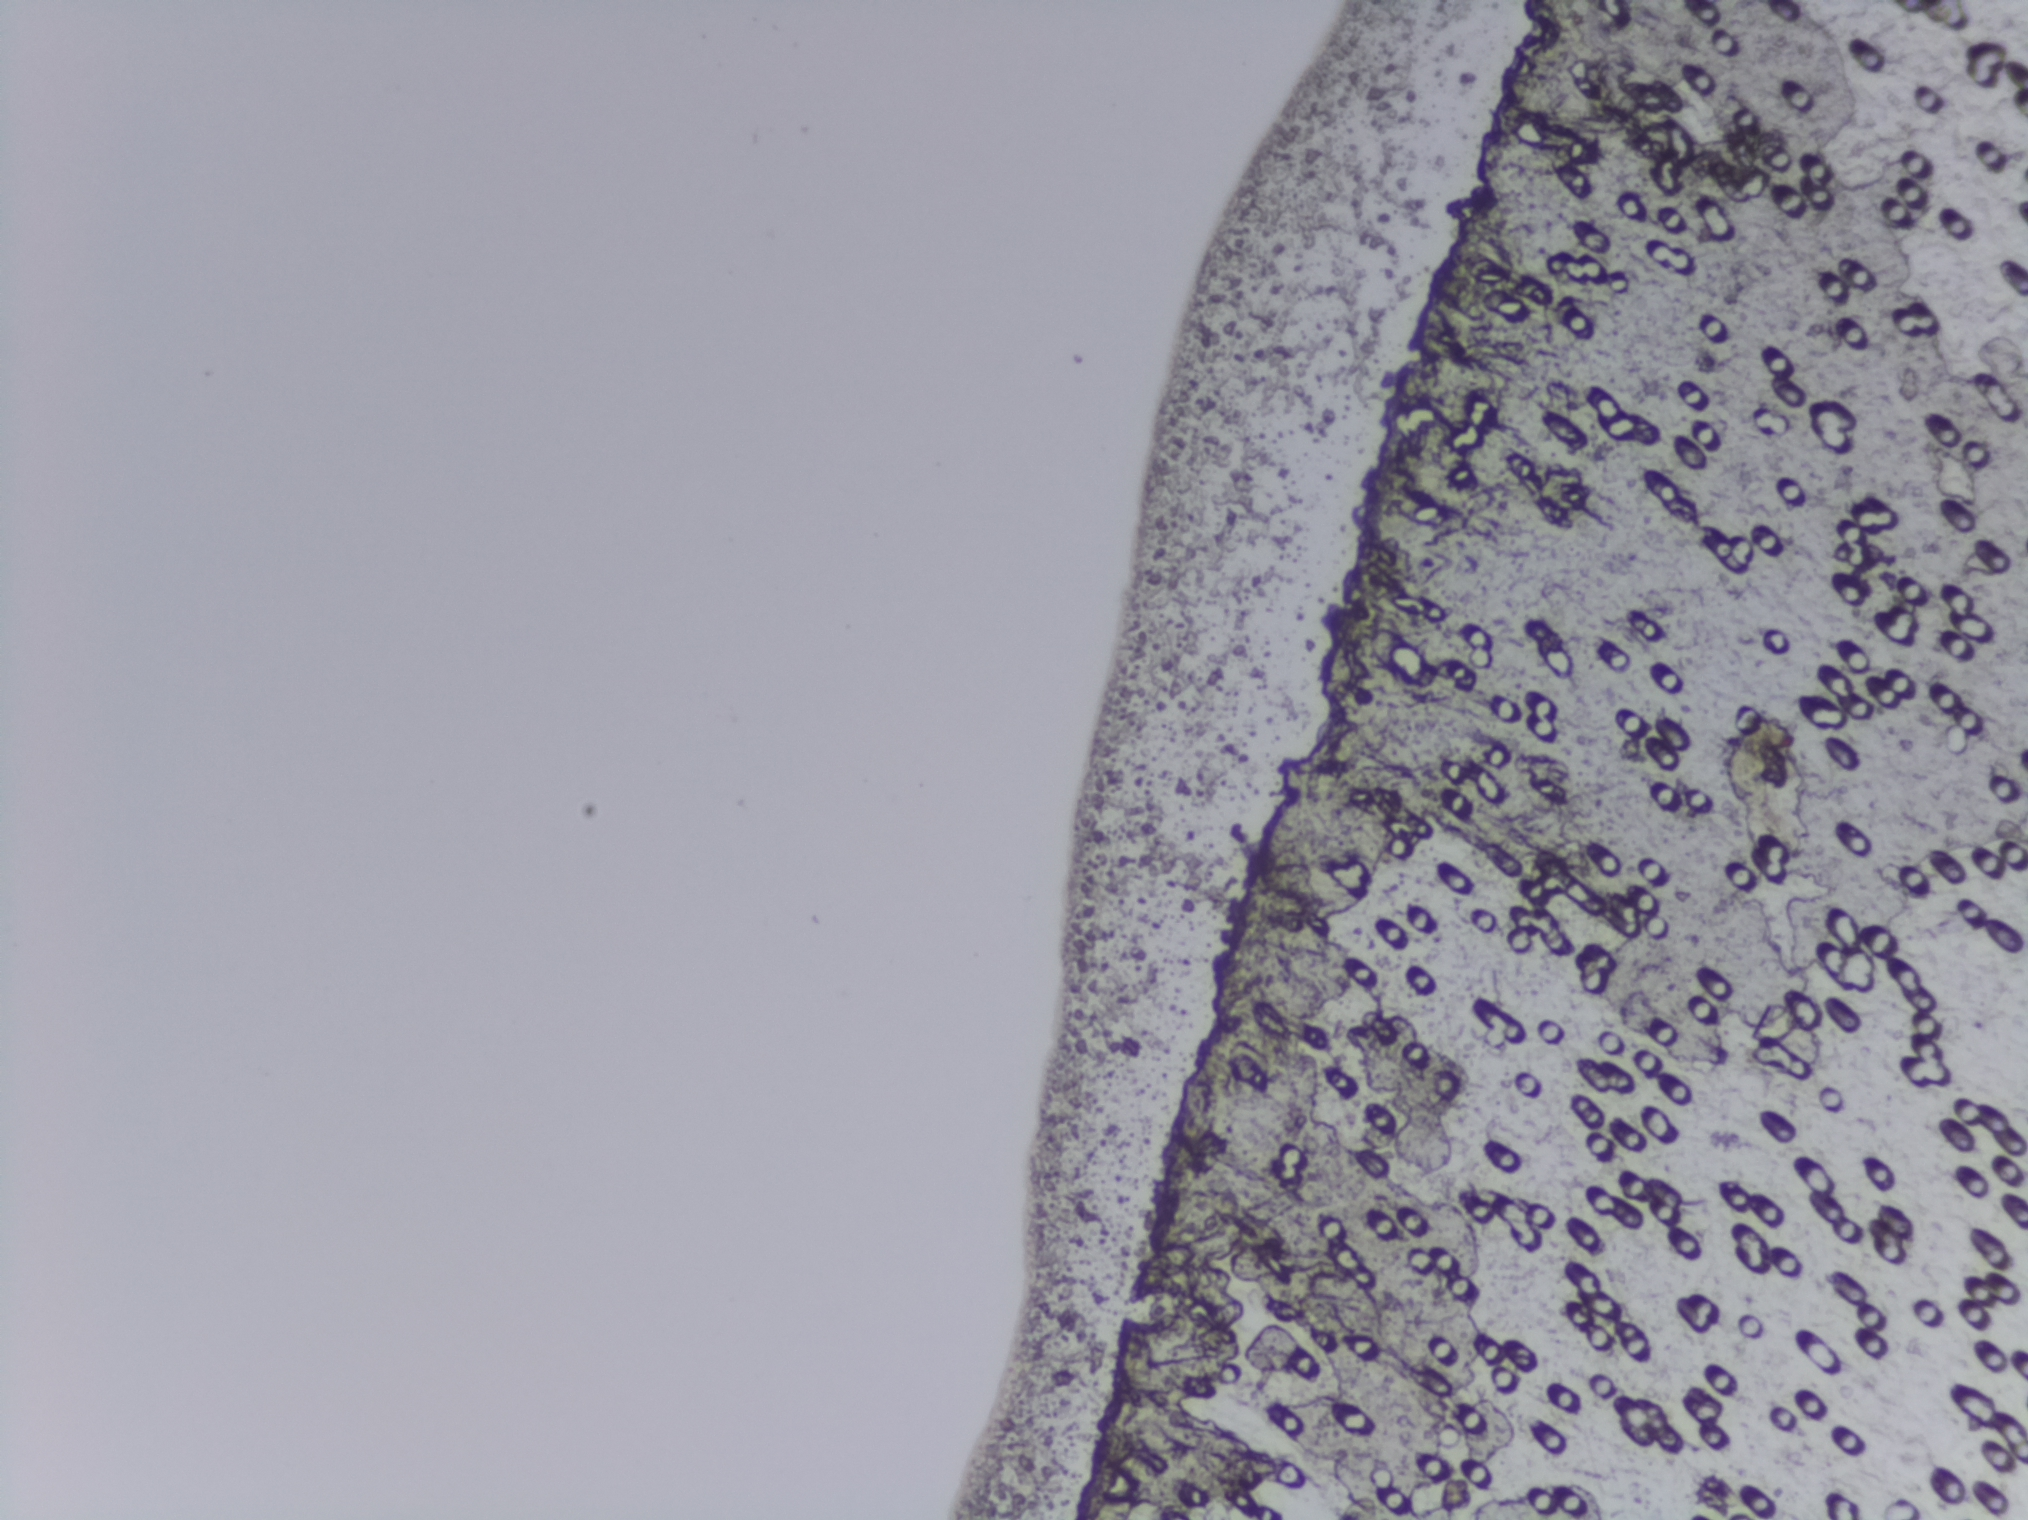
Microscope photograph (4× objective) of a membrane that a urine sample was filtered through.
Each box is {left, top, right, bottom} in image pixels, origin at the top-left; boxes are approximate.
Schistosoma eggs: none outlined.